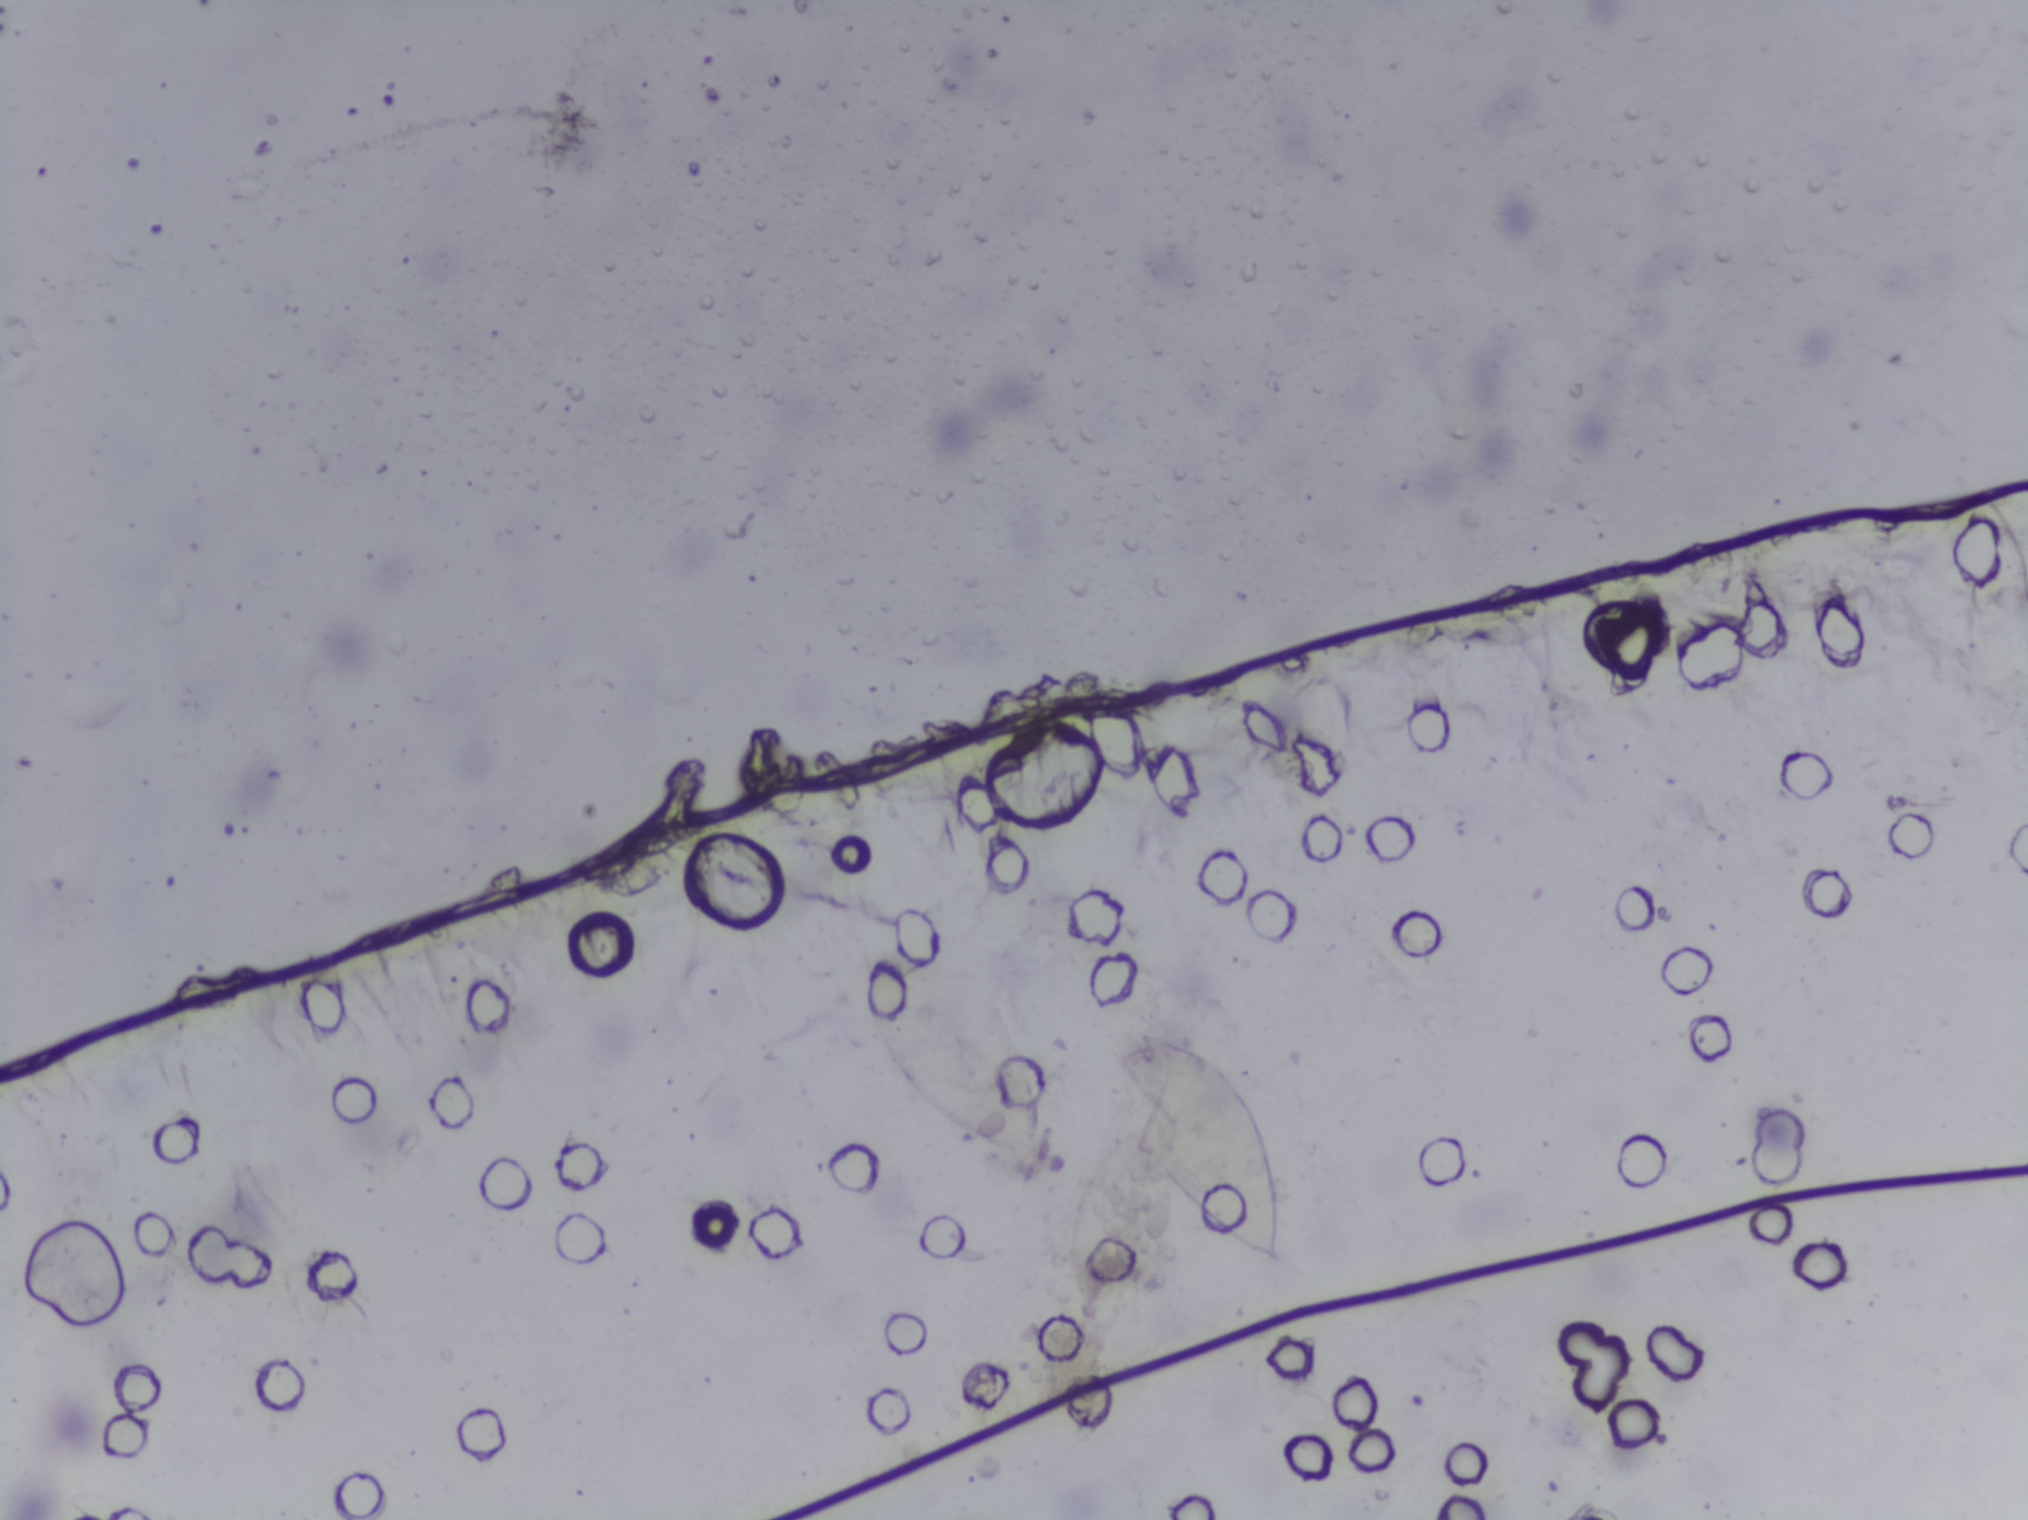
Urine filtration membrane under a 4× objective, photographed by an automated digital microscope.
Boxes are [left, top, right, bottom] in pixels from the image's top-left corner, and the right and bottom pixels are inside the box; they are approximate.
{"schistosoma_egg_areas_xyxy_px": [[865, 936, 1051, 1156], [1117, 1036, 1287, 1273]]}
A single outlined area may contain several eggs.